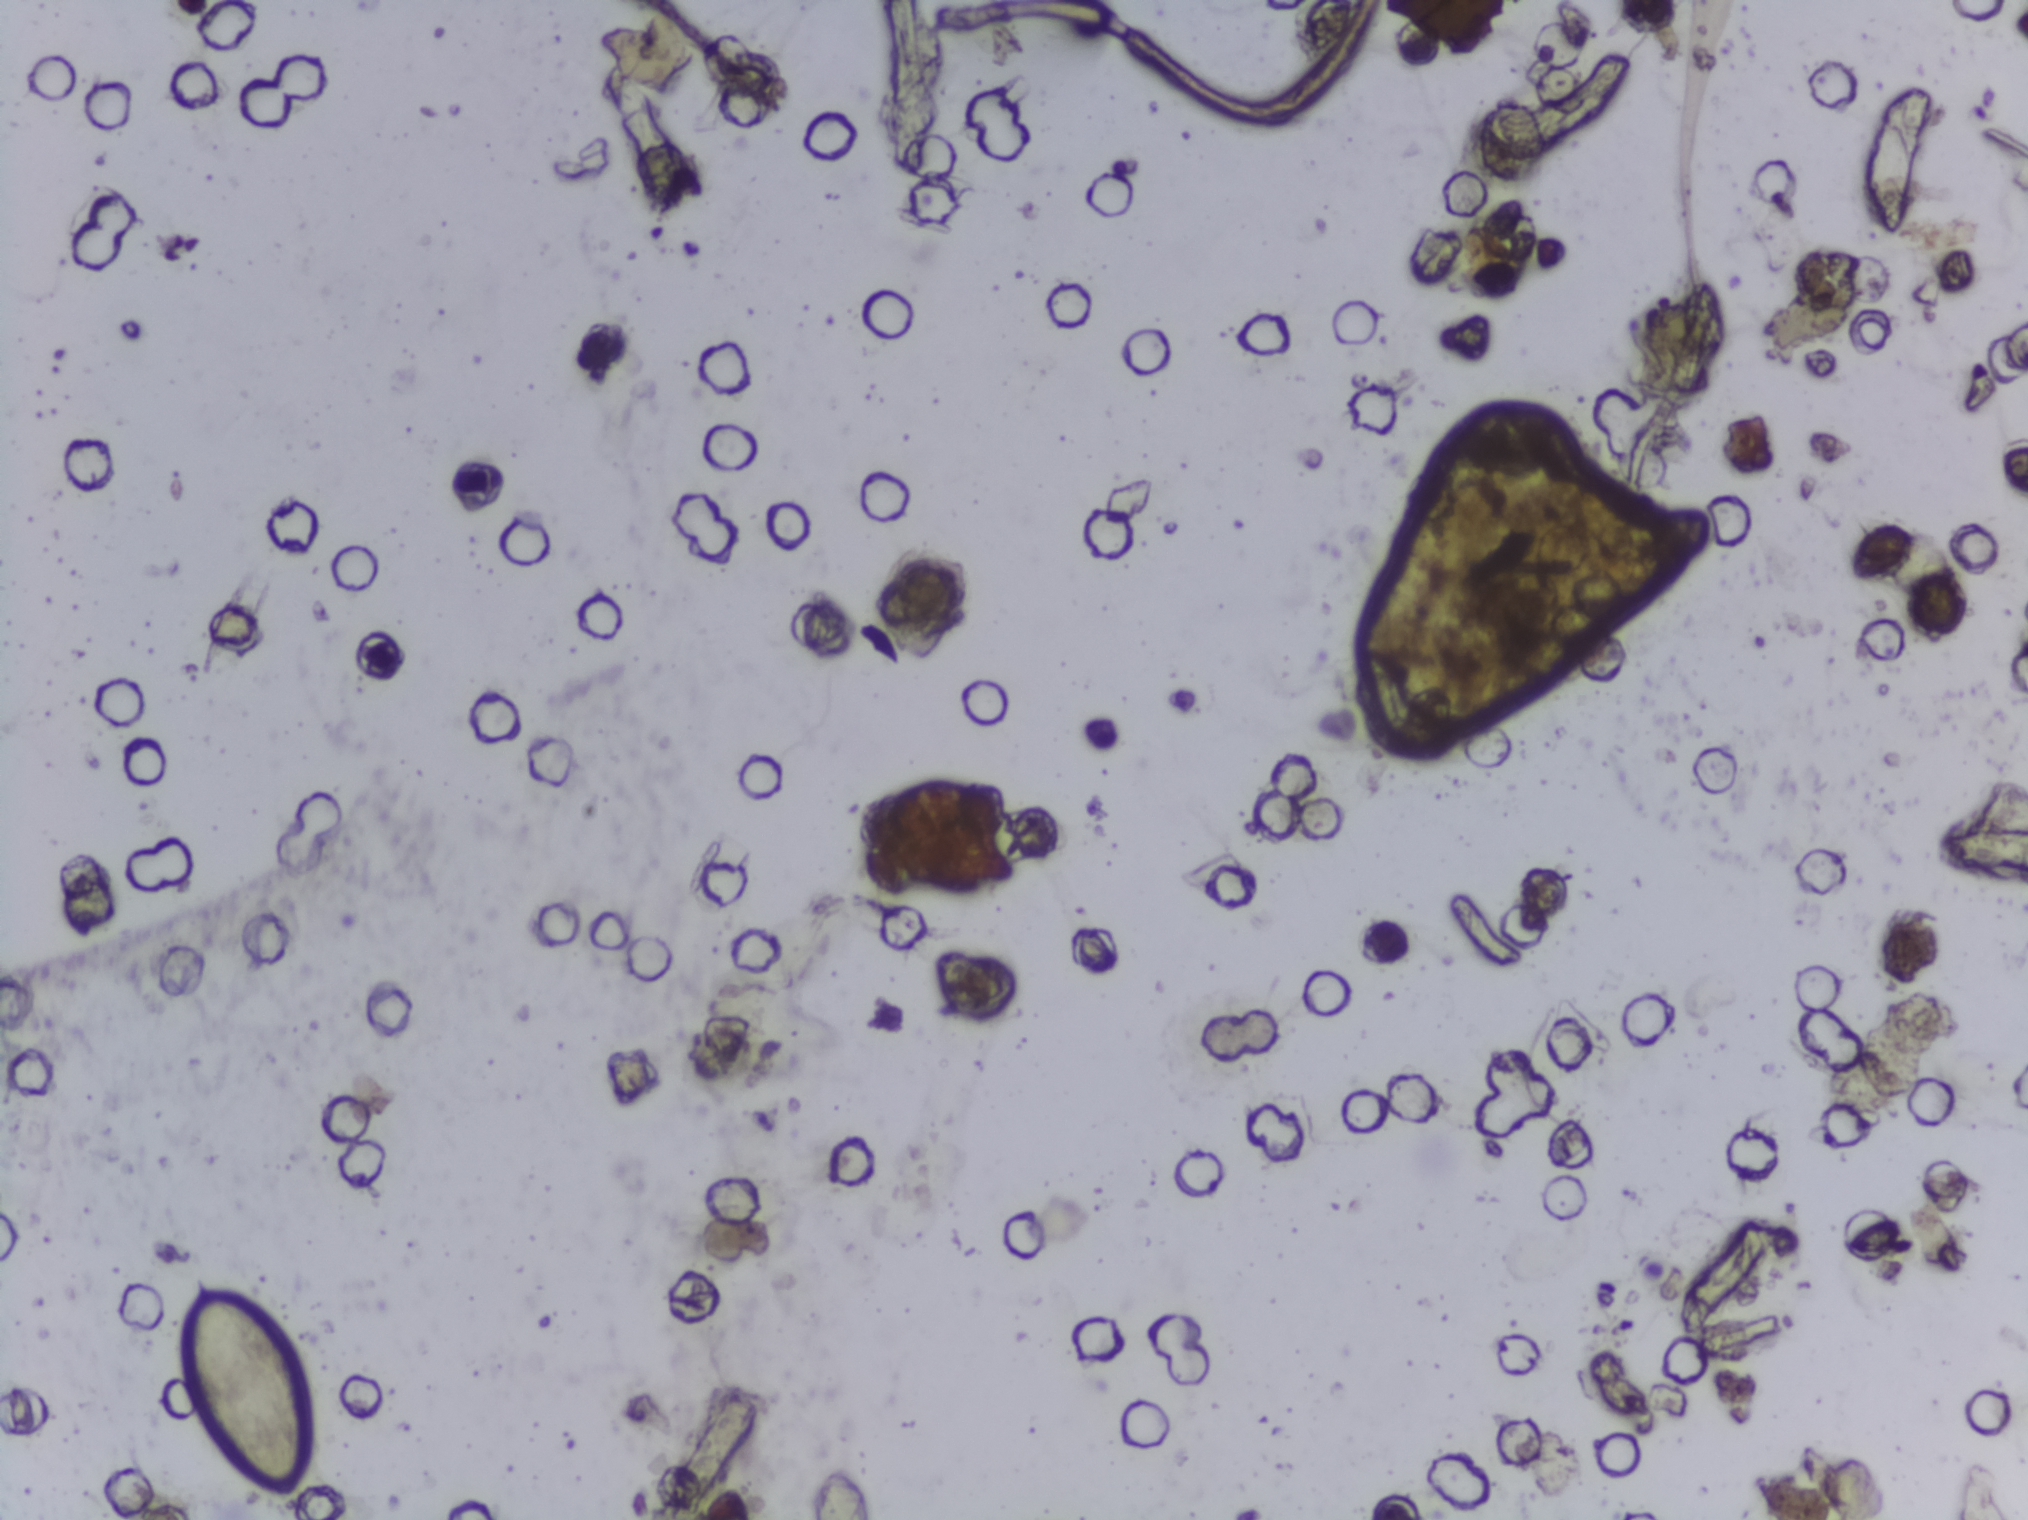
One field of view of a urine filter membrane, 4× objective, 2028 × 1520 pixels.
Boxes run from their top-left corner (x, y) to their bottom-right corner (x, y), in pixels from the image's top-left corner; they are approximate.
Schistosoma eggs are outlined in one area of this image: (180, 1270) to (314, 1504). Marked pixels, not the box around them: about 0.7% of the image. A single outlined area may contain several eggs.